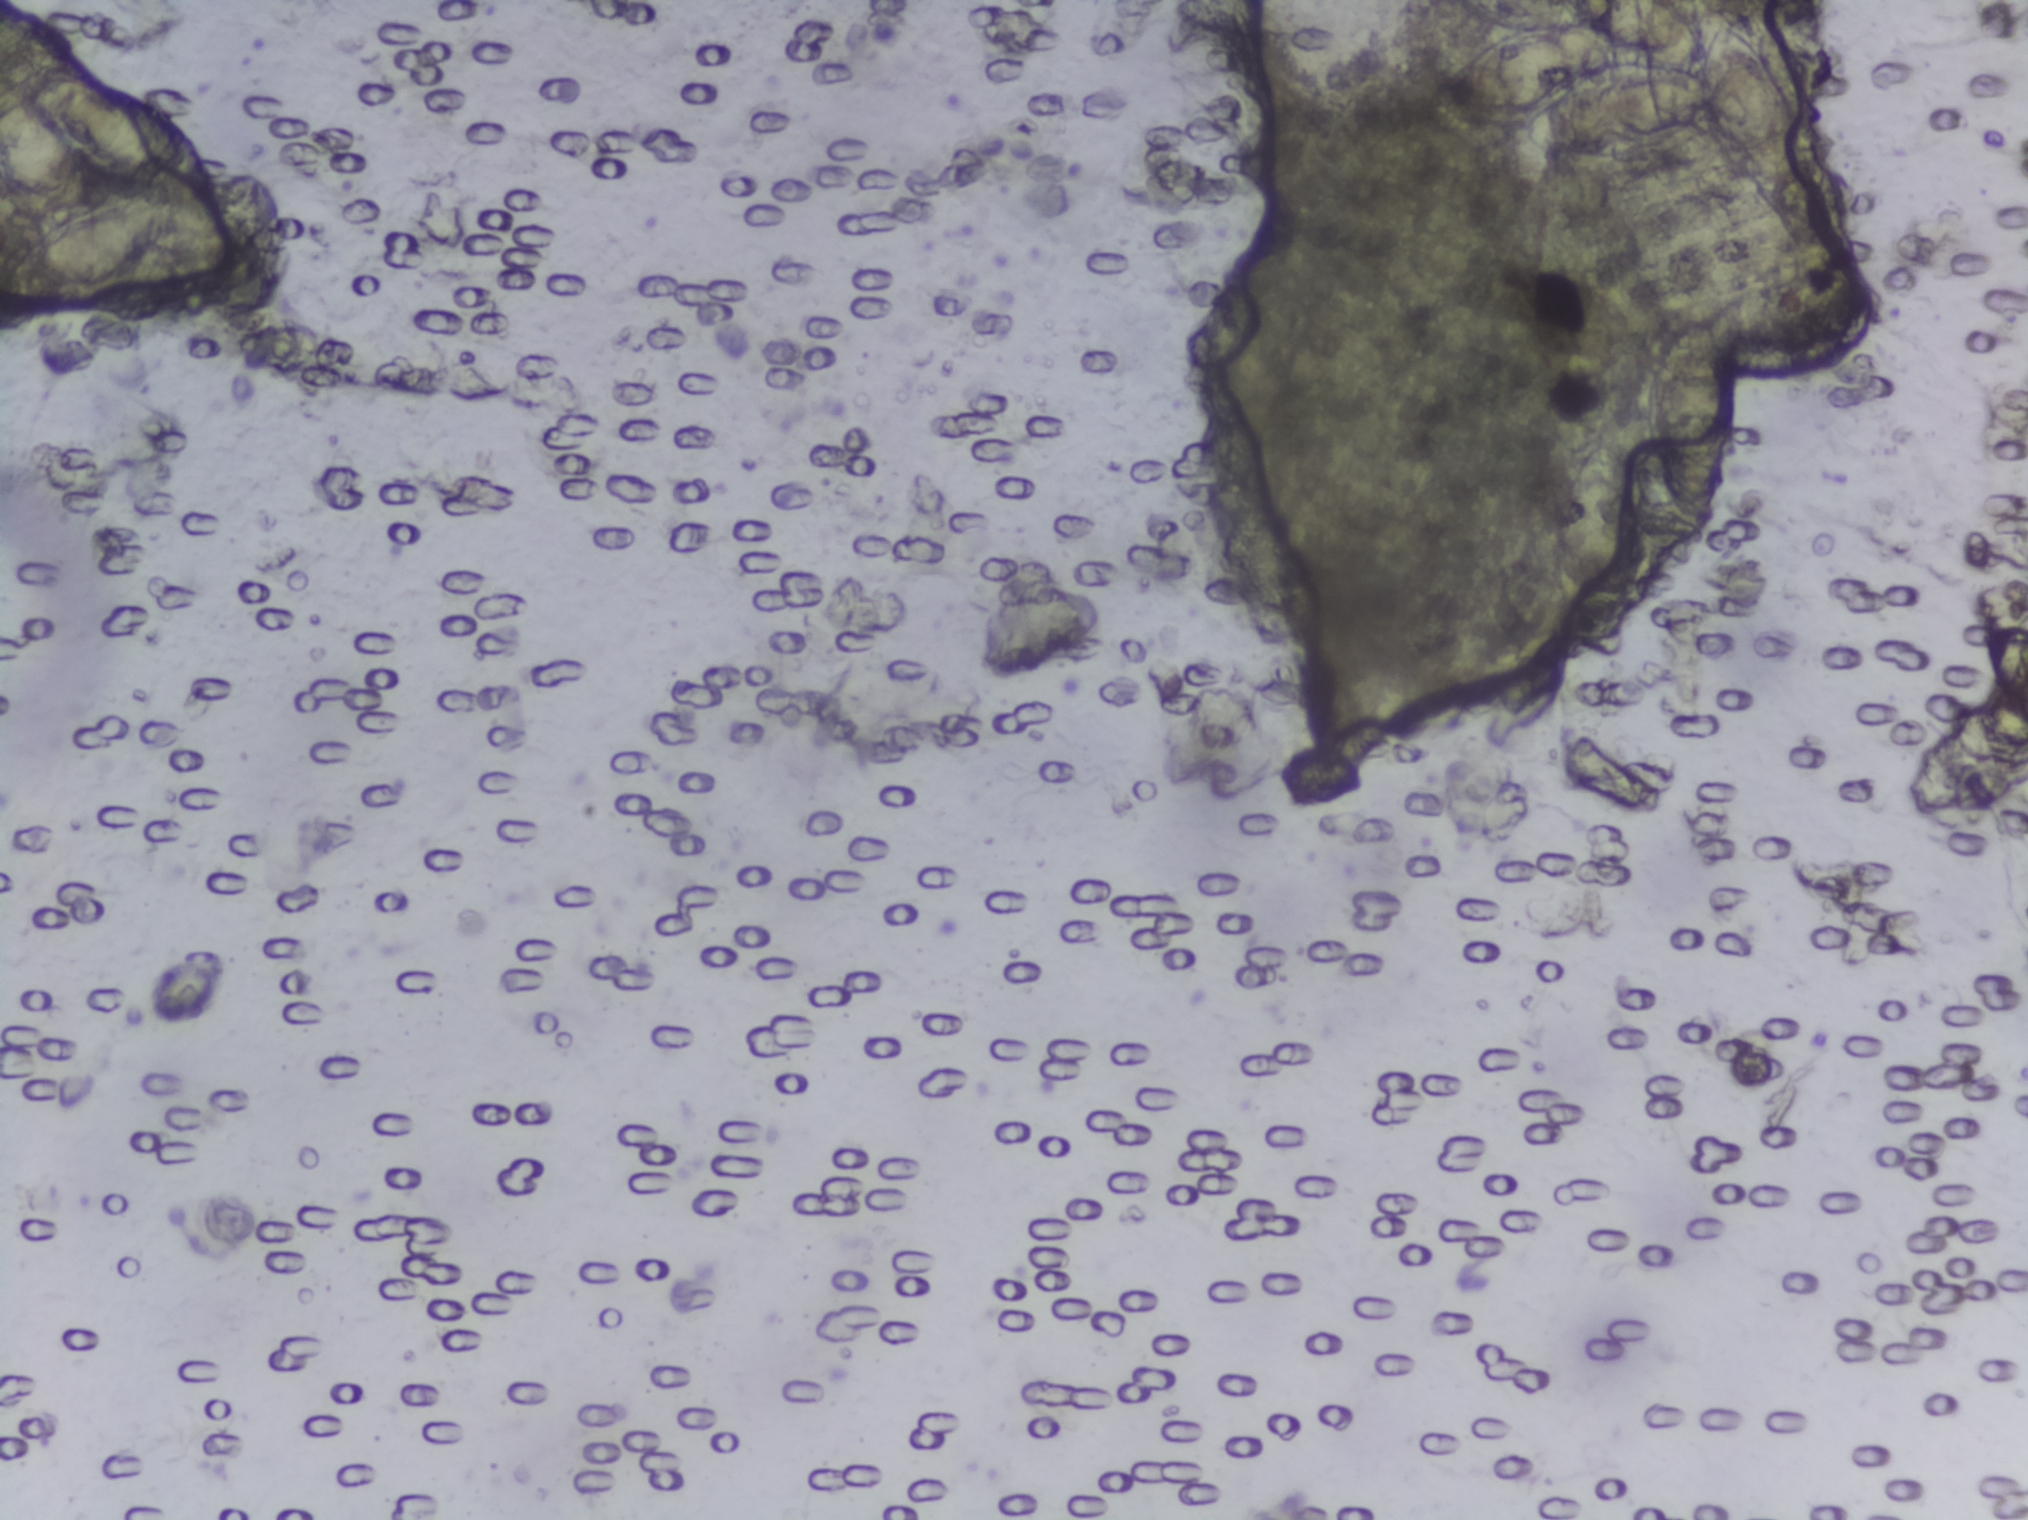
Urine filtration membrane under a 4× objective, photographed by an automated digital microscope.
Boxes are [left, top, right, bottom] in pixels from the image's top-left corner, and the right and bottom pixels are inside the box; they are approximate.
{"schistosoma_egg_areas_xyxy_px": [[0, 71, 165, 299], [1554, 436, 1638, 637], [1433, 0, 1794, 189], [1637, 313, 1729, 527]]} Area 1 reaches the left edge of the frame. Area 3 holds eggs clustered together. Area 3 reaches the top edge of the frame.
The marked pixels themselves, not the boxes around them, cover about 3.3% of the image. Eggs that touch can end up inside the same outlined area. Any one outlined egg may, rarely, be S. mansoni rather than S. haematobium.